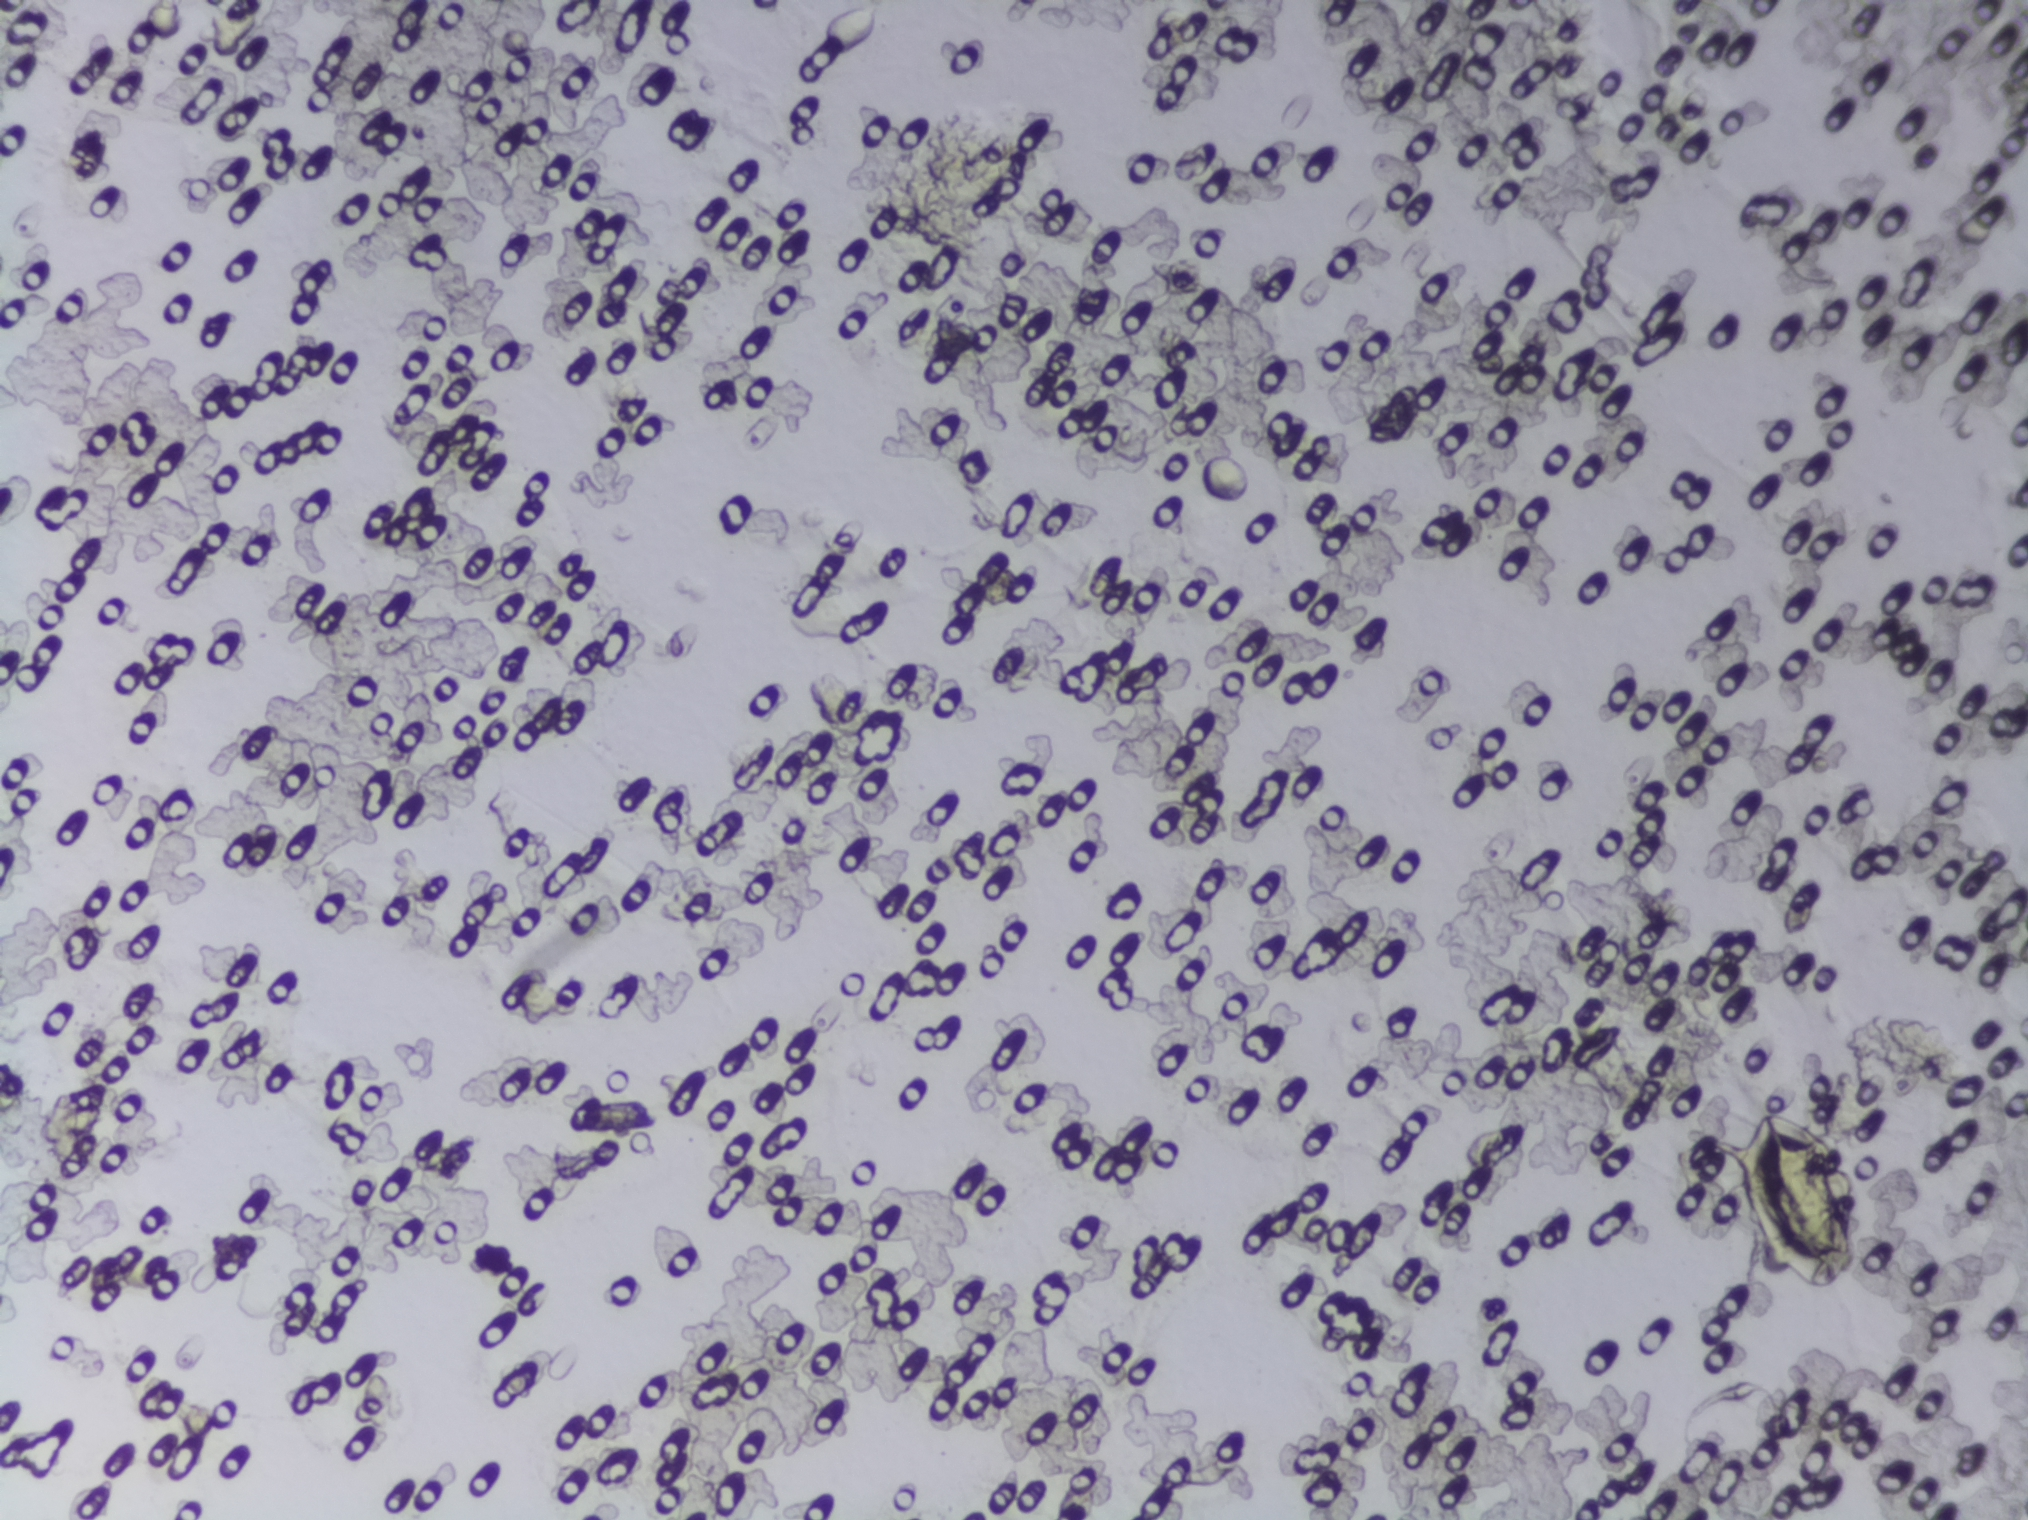
Urine filter membrane photographed through a 4× microscope objective.
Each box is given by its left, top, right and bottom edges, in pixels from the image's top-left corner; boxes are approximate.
The expert annotation outlines Schistosoma eggs at (left=1703, top=1100, right=1861, bottom=1292). Eggs that touch can end up inside the same outlined area.